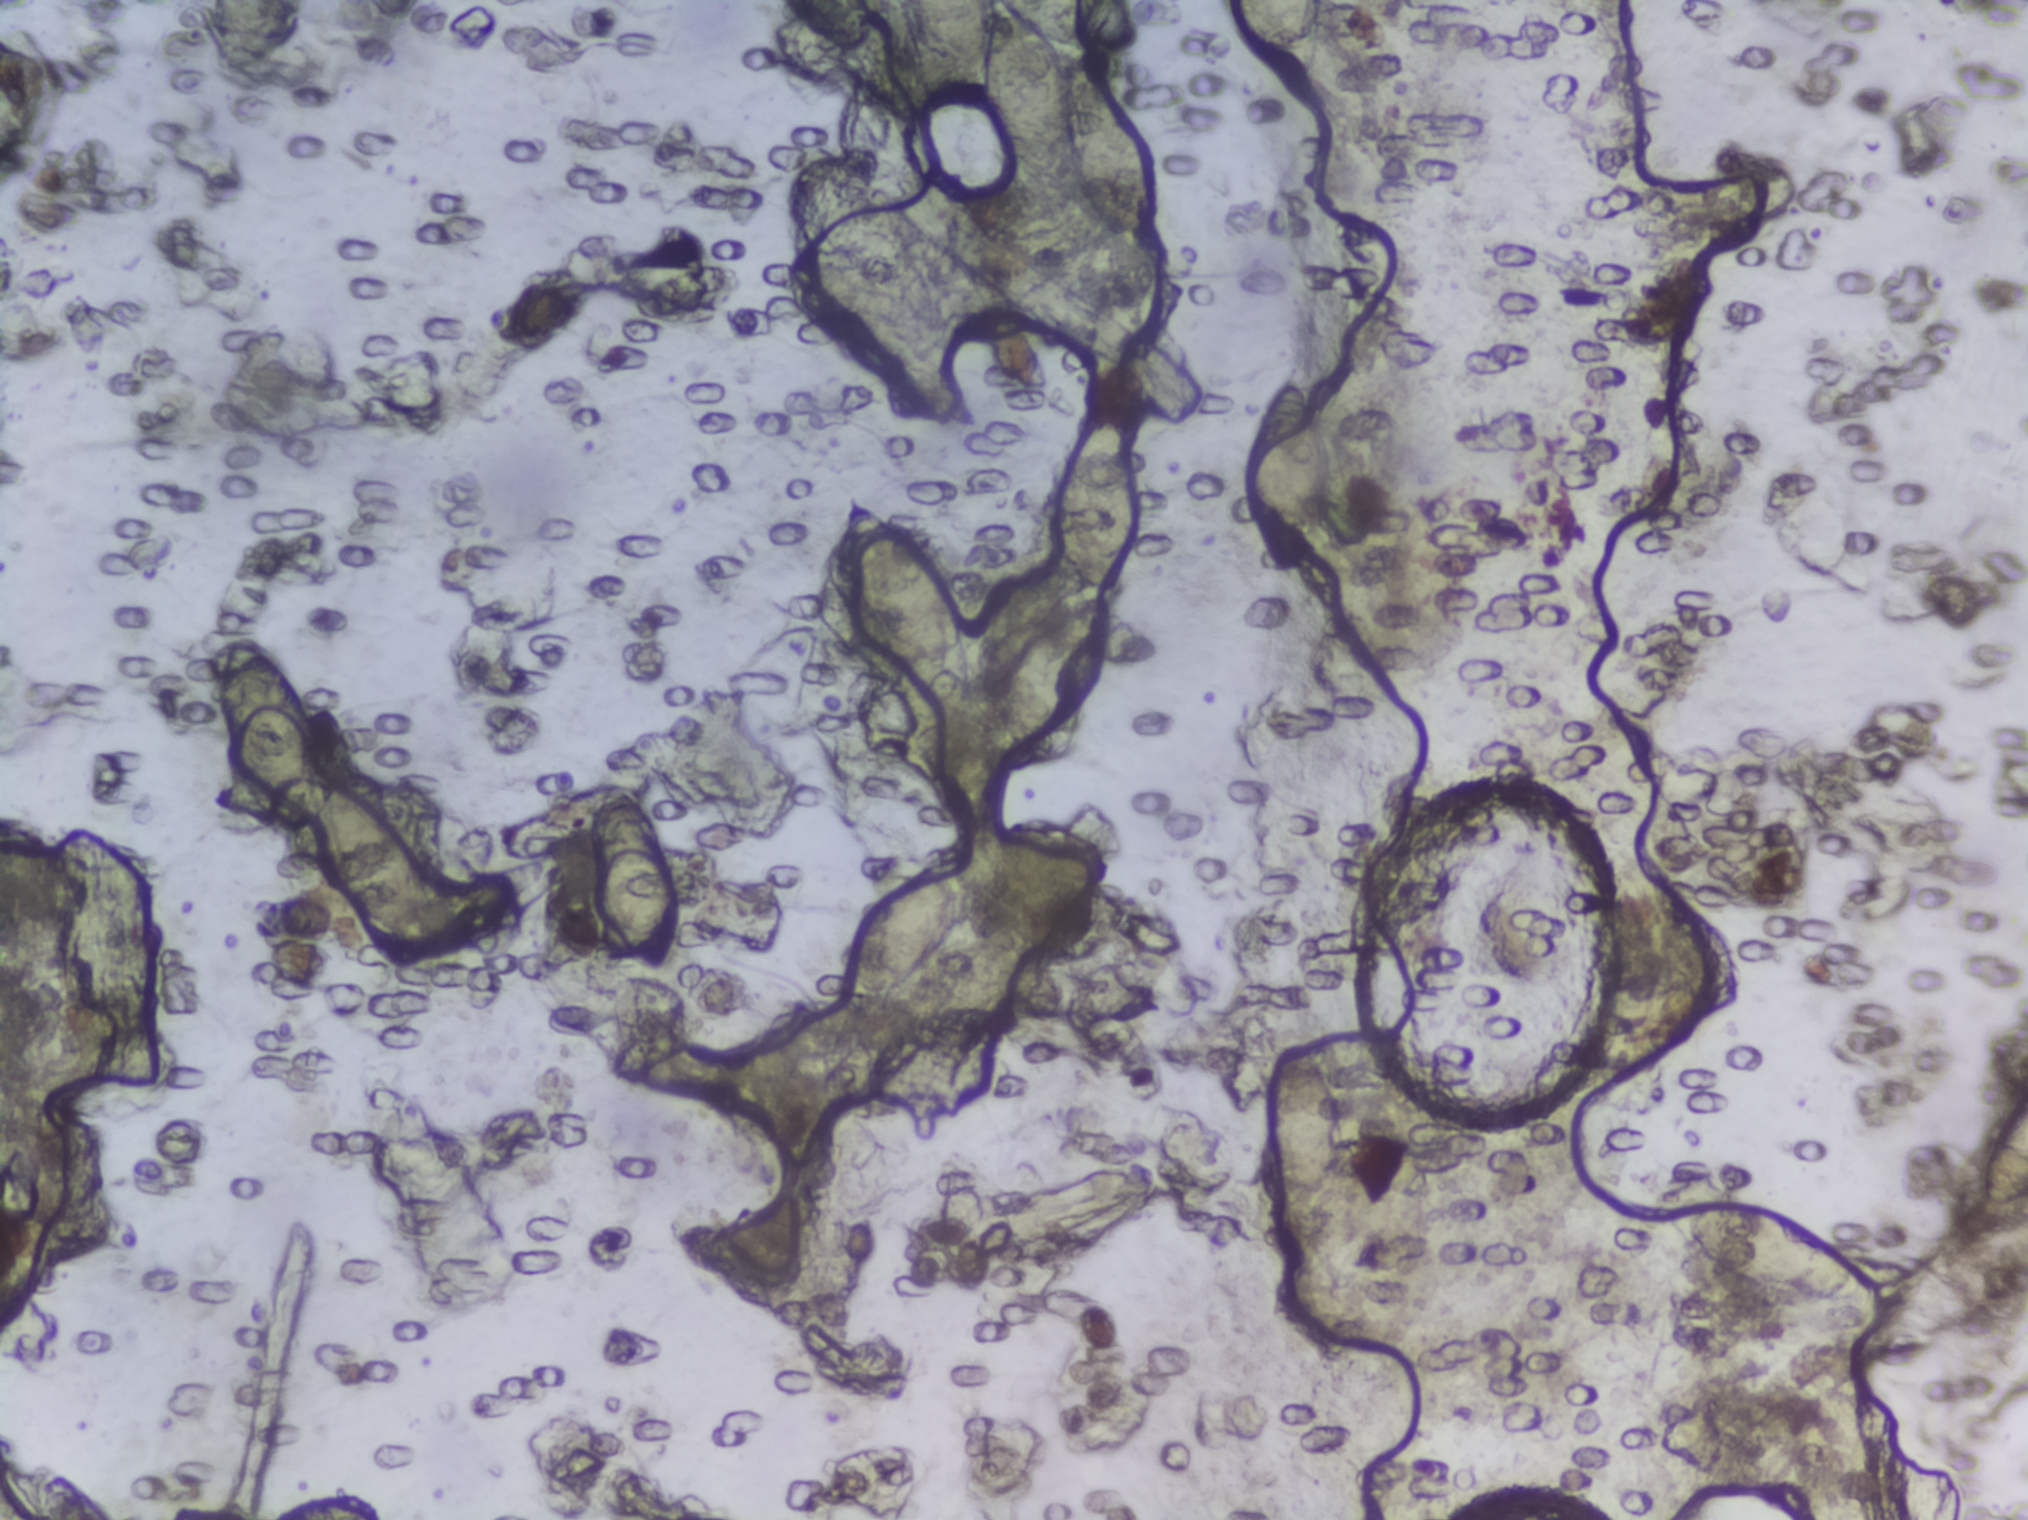
Urine filtration membrane under a 4× objective, photographed by an automated digital microscope. The field of view is about 1.5 mm × 1.1 mm.
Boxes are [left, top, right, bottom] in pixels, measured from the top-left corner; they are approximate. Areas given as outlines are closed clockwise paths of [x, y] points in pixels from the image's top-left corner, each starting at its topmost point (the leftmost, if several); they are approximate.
Findings: 11 areas outlined as Schistosoma eggs. Locations: box [221, 640, 315, 828]; box [323, 791, 425, 939]; box [588, 795, 679, 975]; box [842, 490, 950, 679]; box [846, 875, 963, 998]; outline [905, 0], [1076, 2], [1083, 24], [1079, 54], [1125, 113], [1148, 157], [1152, 201], [1135, 237], [1112, 234], [1079, 188], [1062, 198], [1029, 188], [990, 121], [982, 77], [932, 43] (reaching the top edge of the frame); box [1057, 412, 1139, 592]; box [1240, 0, 1375, 157] (reaching the top edge of the frame); box [1242, 365, 1327, 581]; box [1692, 168, 1799, 229]; box [1980, 1086, 2027, 1208] (reaching the right edge of the frame). A single outlined area may contain several eggs.